One field of view of a urine filter membrane, 4× objective, 2028 × 1520 pixels.
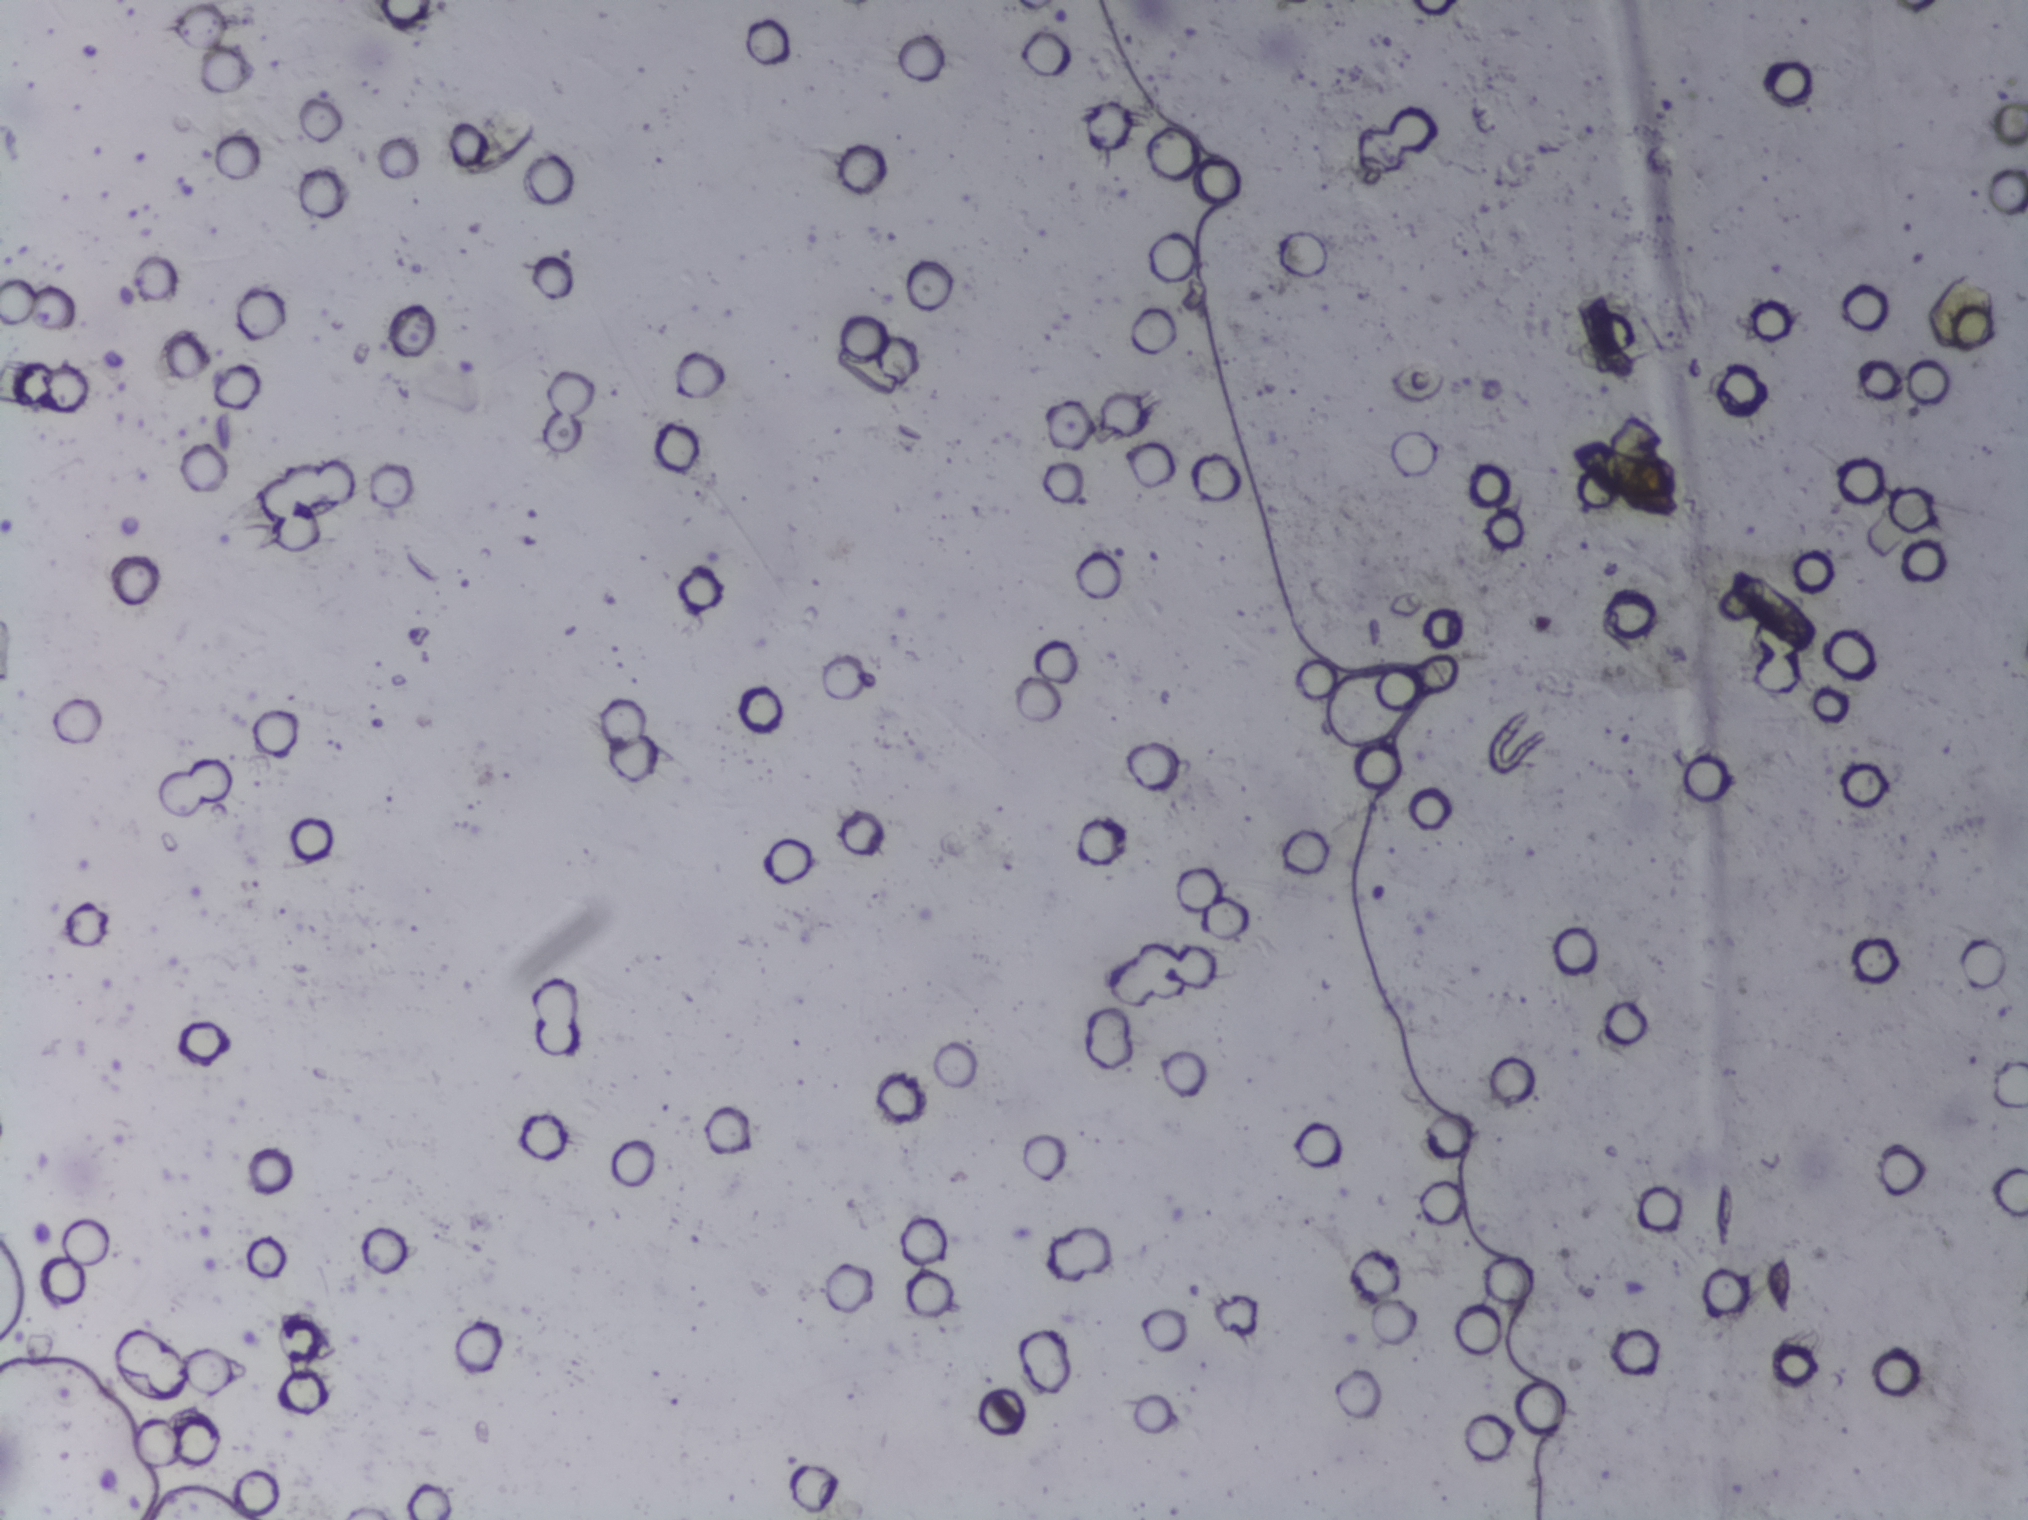
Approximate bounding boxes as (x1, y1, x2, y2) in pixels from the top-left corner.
The expert annotation outlines no Schistosoma egg in this image.